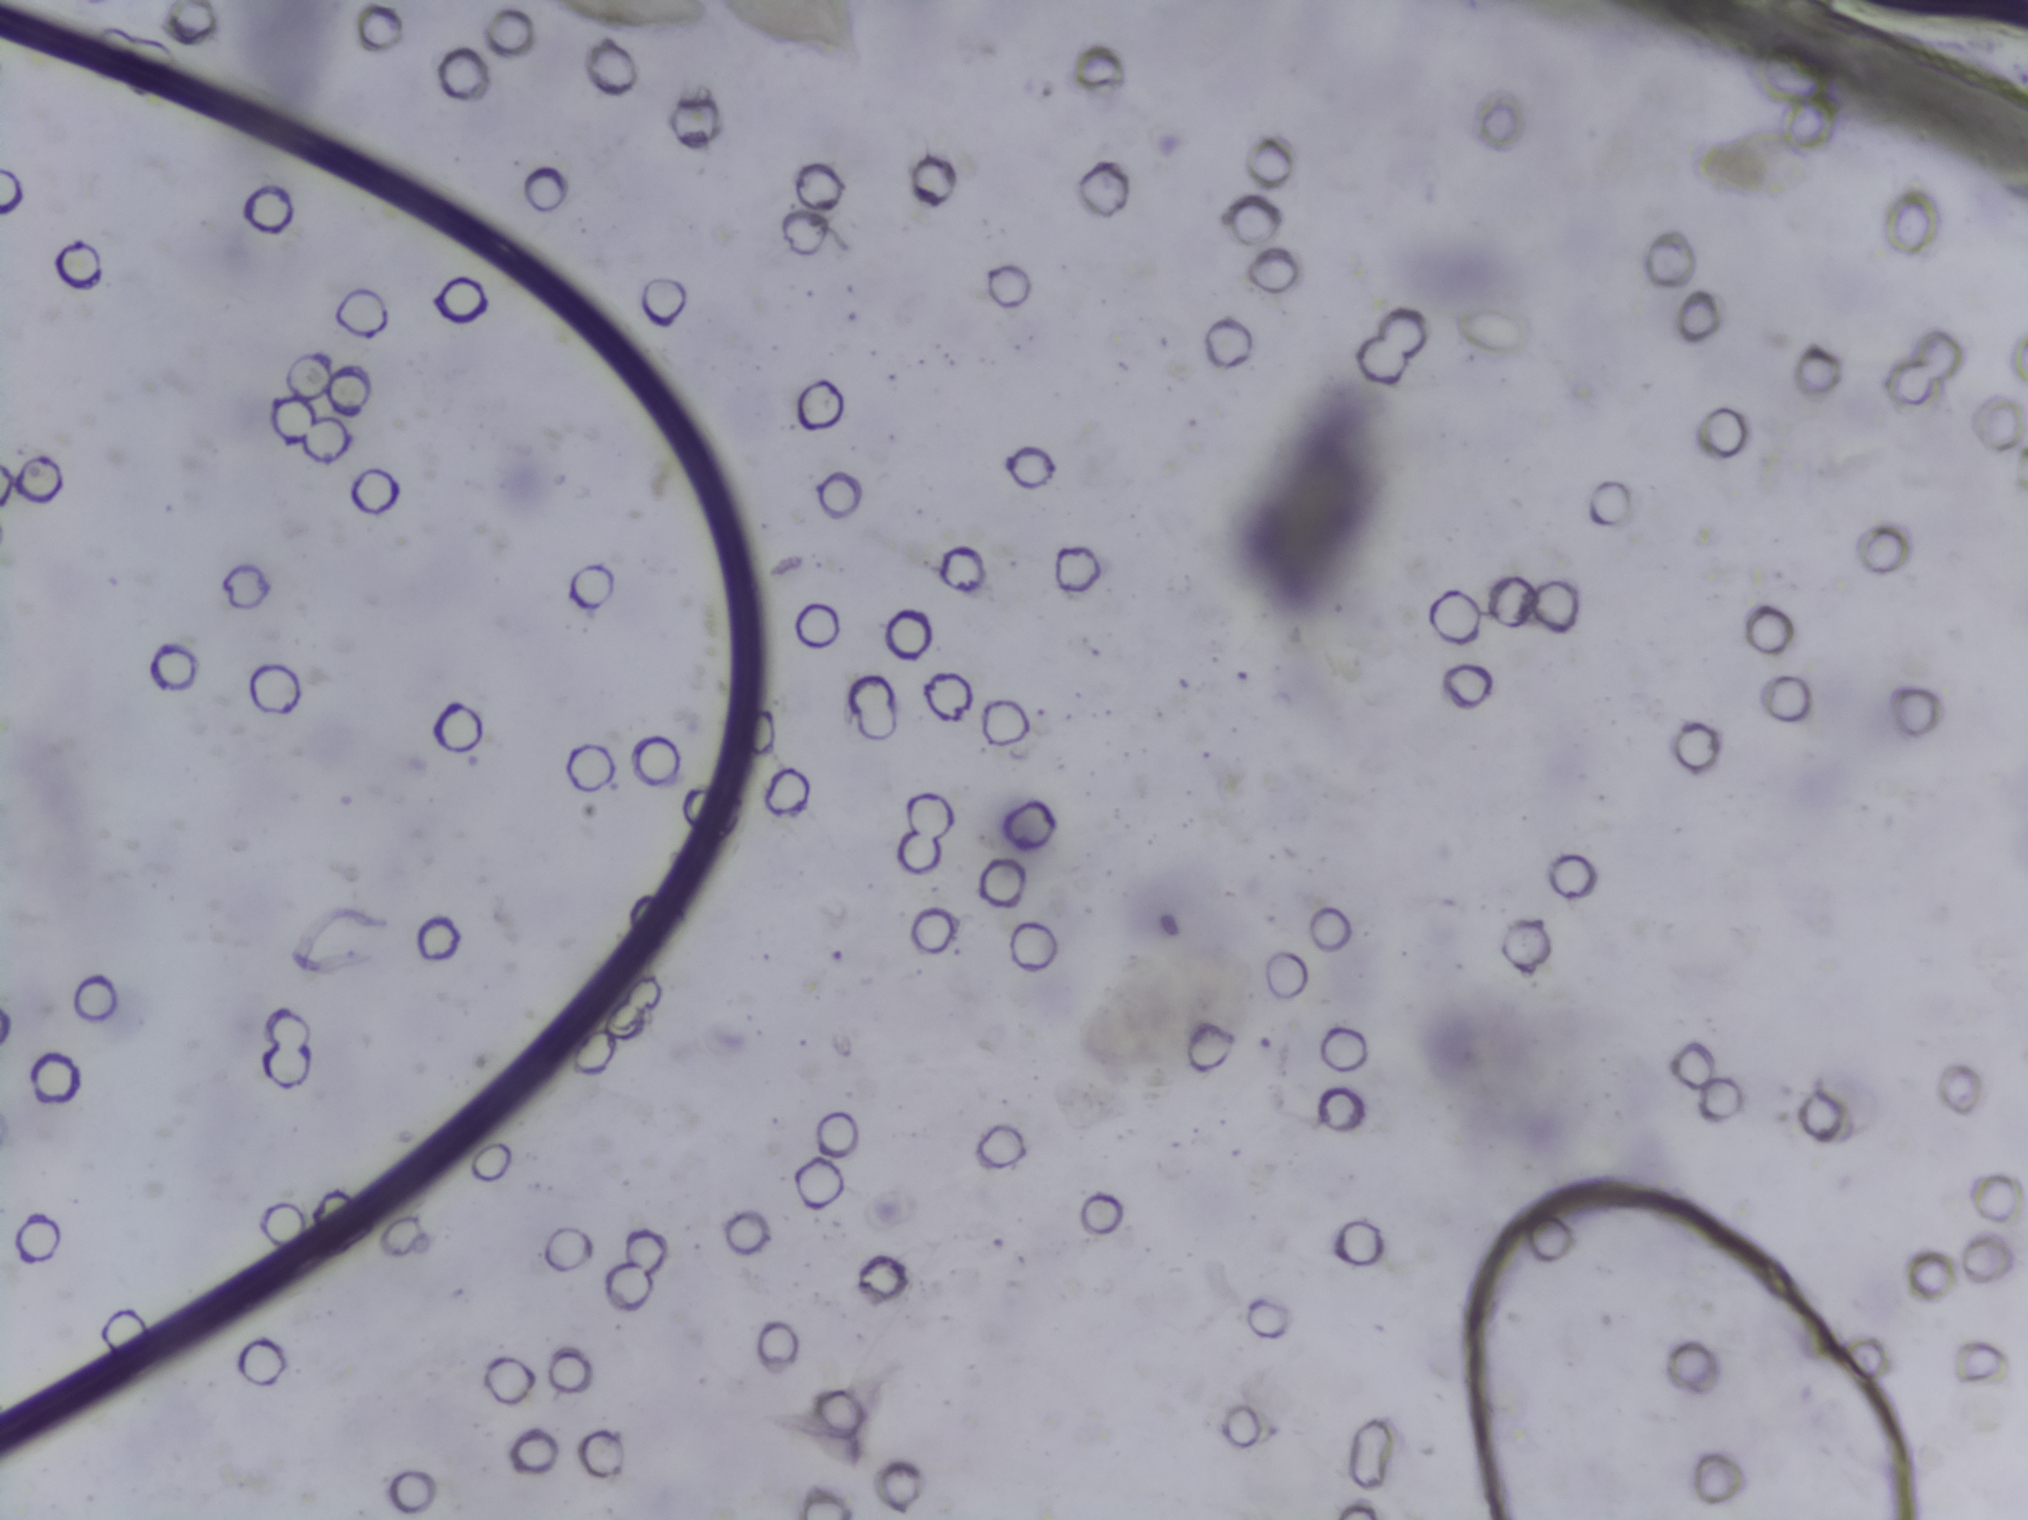
One field of view of a urine filter membrane, 4× objective, 2028 × 1520 pixels.
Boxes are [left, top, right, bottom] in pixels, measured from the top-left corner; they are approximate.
Schistosoma egg areas, outlined: [548, 0, 868, 73] (reaching the top edge of the frame). The marked pixels themselves, not the box around them, cover about 0.4% of the image. An outlined area can hold more than one egg. A marked egg may occasionally be S. mansoni rather than S. haematobium.